Urine filter membrane photographed through a 4× microscope objective.
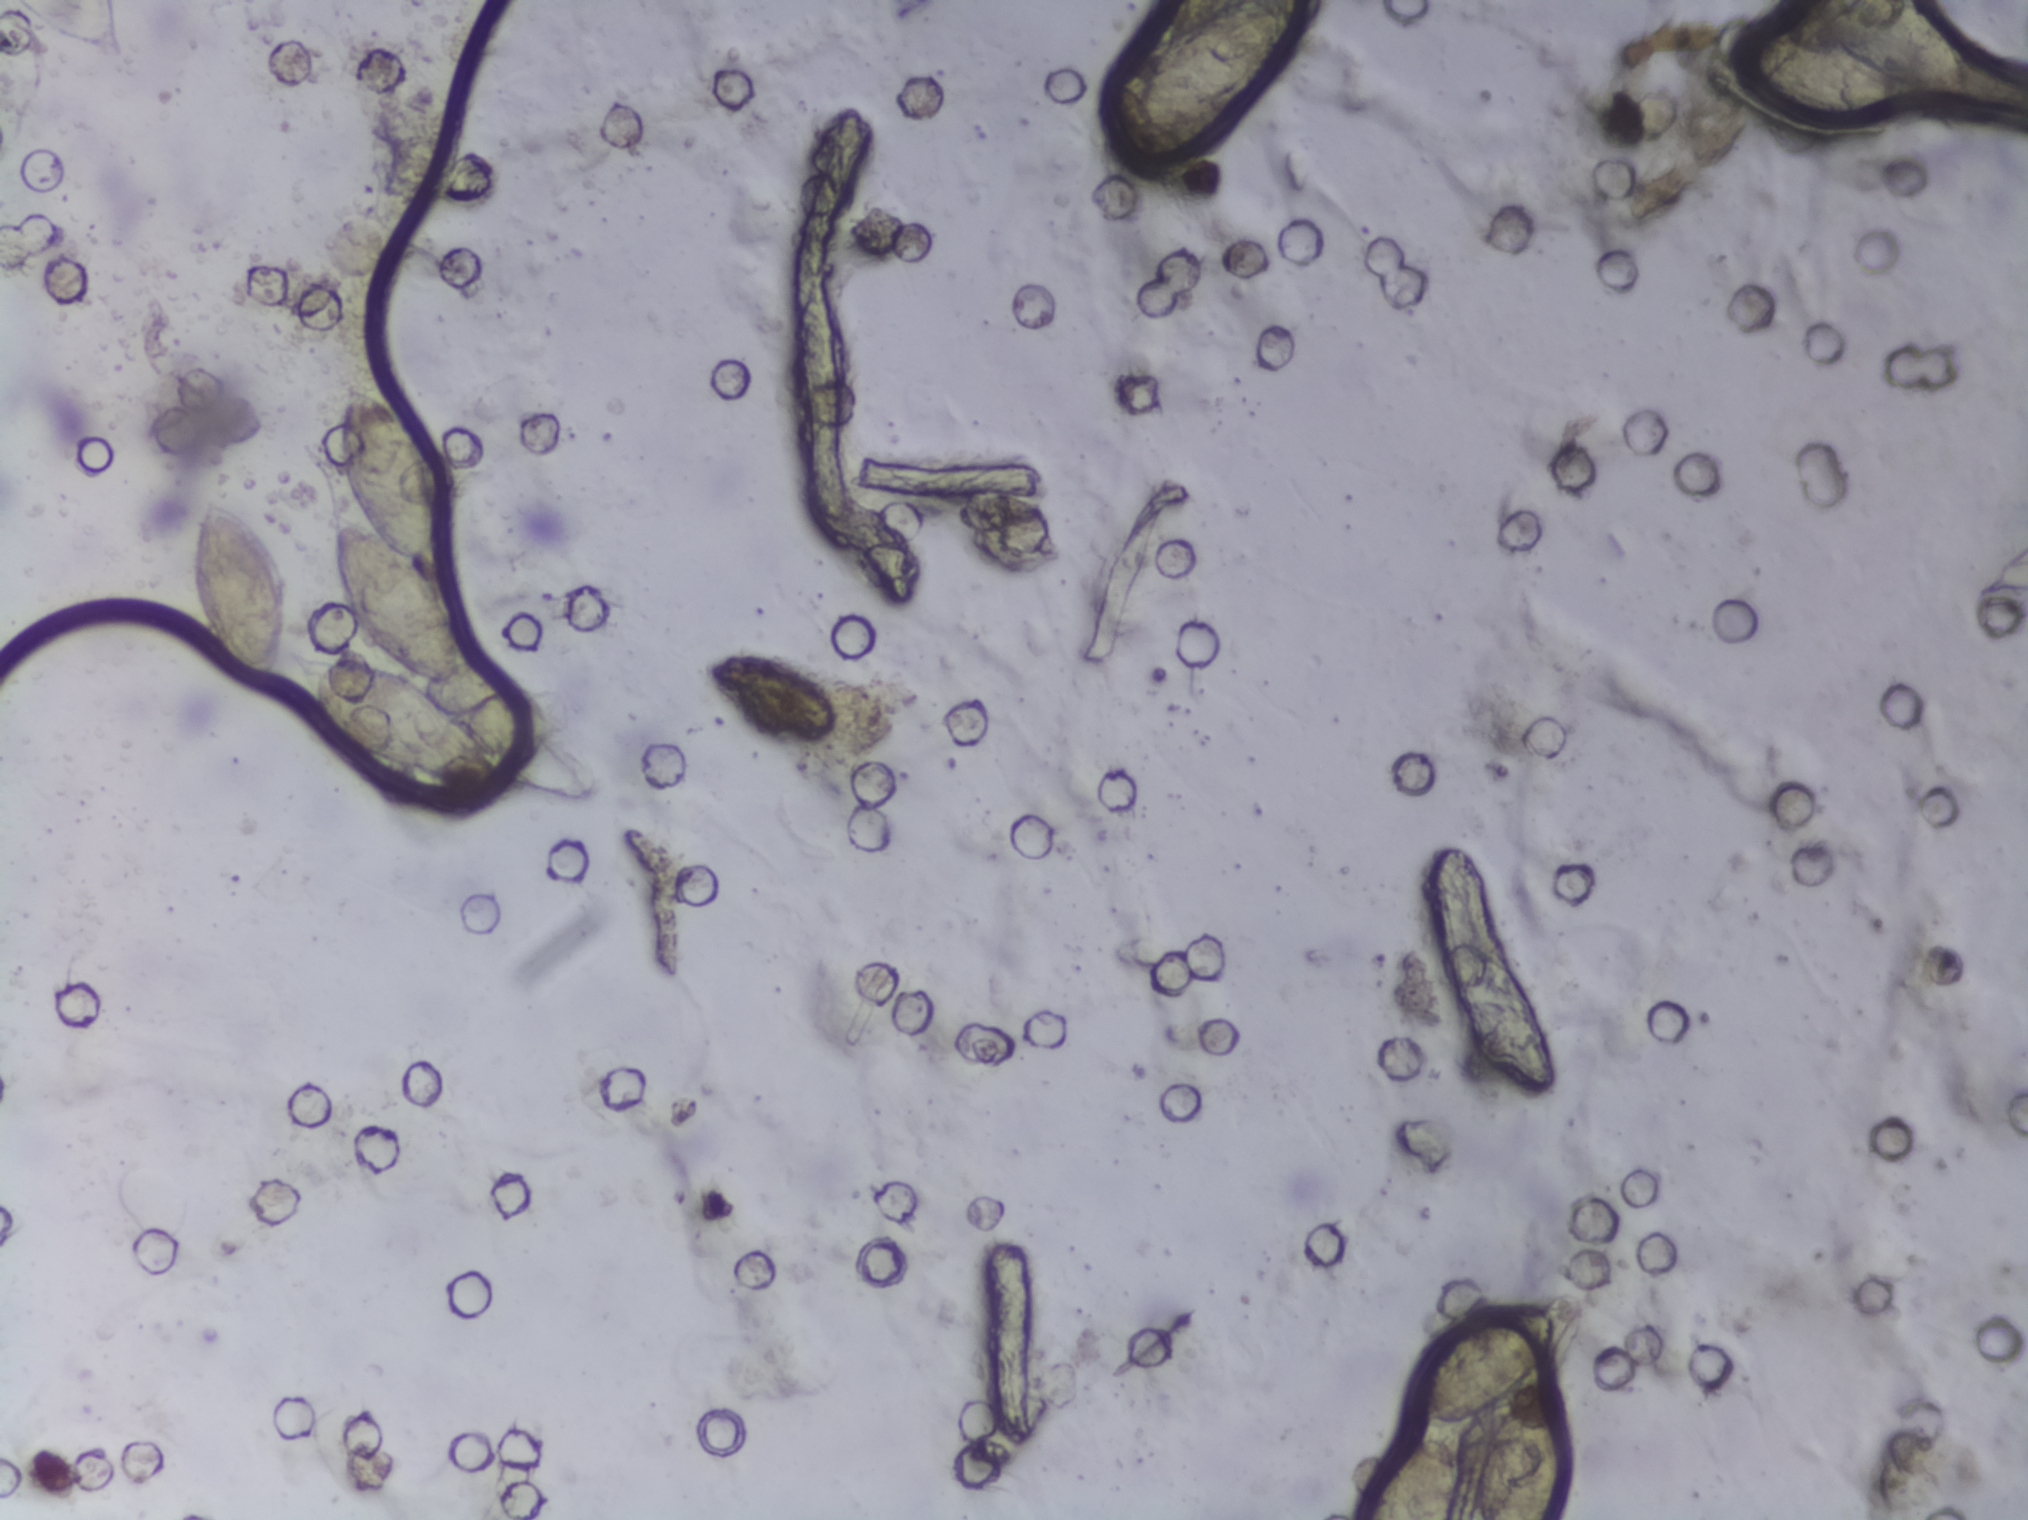
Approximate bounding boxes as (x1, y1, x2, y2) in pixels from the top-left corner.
Findings: eight areas outlined as Schistosoma eggs. Locations: (188, 500, 288, 680); (294, 652, 496, 787); (331, 383, 464, 684); (1129, 0, 1323, 125) (reaching the top edge of the frame); (1365, 1429, 1459, 1519) (reaching the bottom edge of the frame); (1402, 1299, 1552, 1421); (1474, 1402, 1568, 1519) (reaching the bottom edge of the frame); (1708, 0, 1965, 129) (reaching the top edge of the frame). The marked pixels themselves, not the boxes around them, cover about 4.0% of the image. Eggs that touch can end up inside the same outlined area.